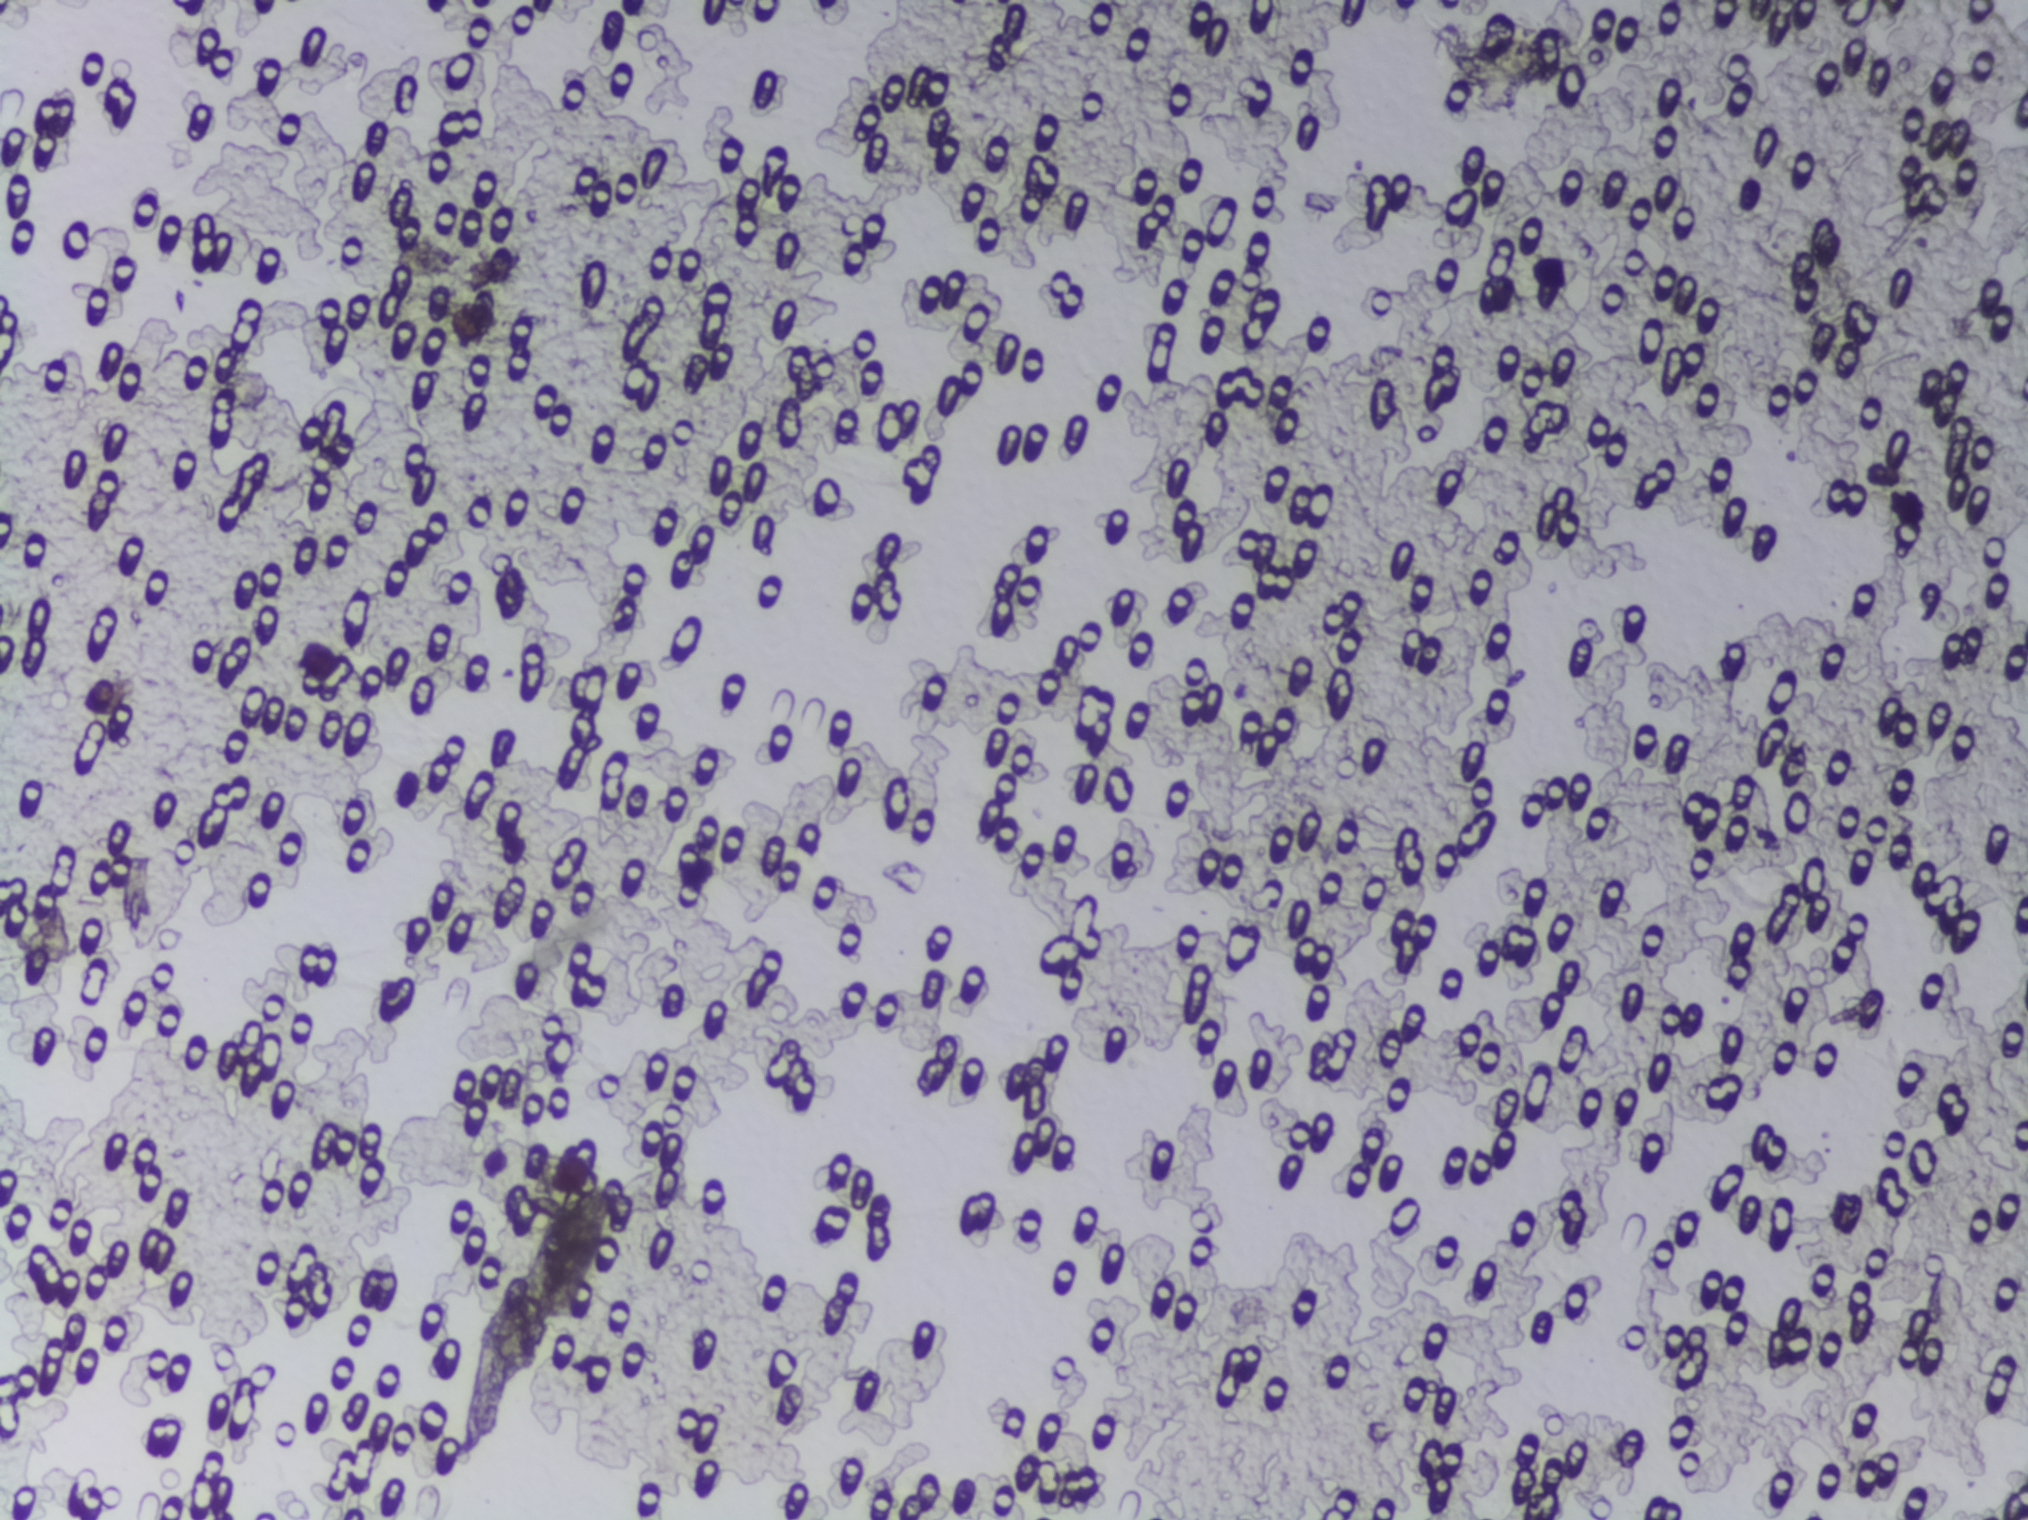
Urine filter membrane photographed through a 4× microscope objective.
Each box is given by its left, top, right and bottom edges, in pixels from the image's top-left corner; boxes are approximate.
Schistosoma eggs: none outlined.